One field of view of a urine filter membrane, 4× objective, 2028 × 1520 pixels. The field of view is about 1.5 mm × 1.1 mm.
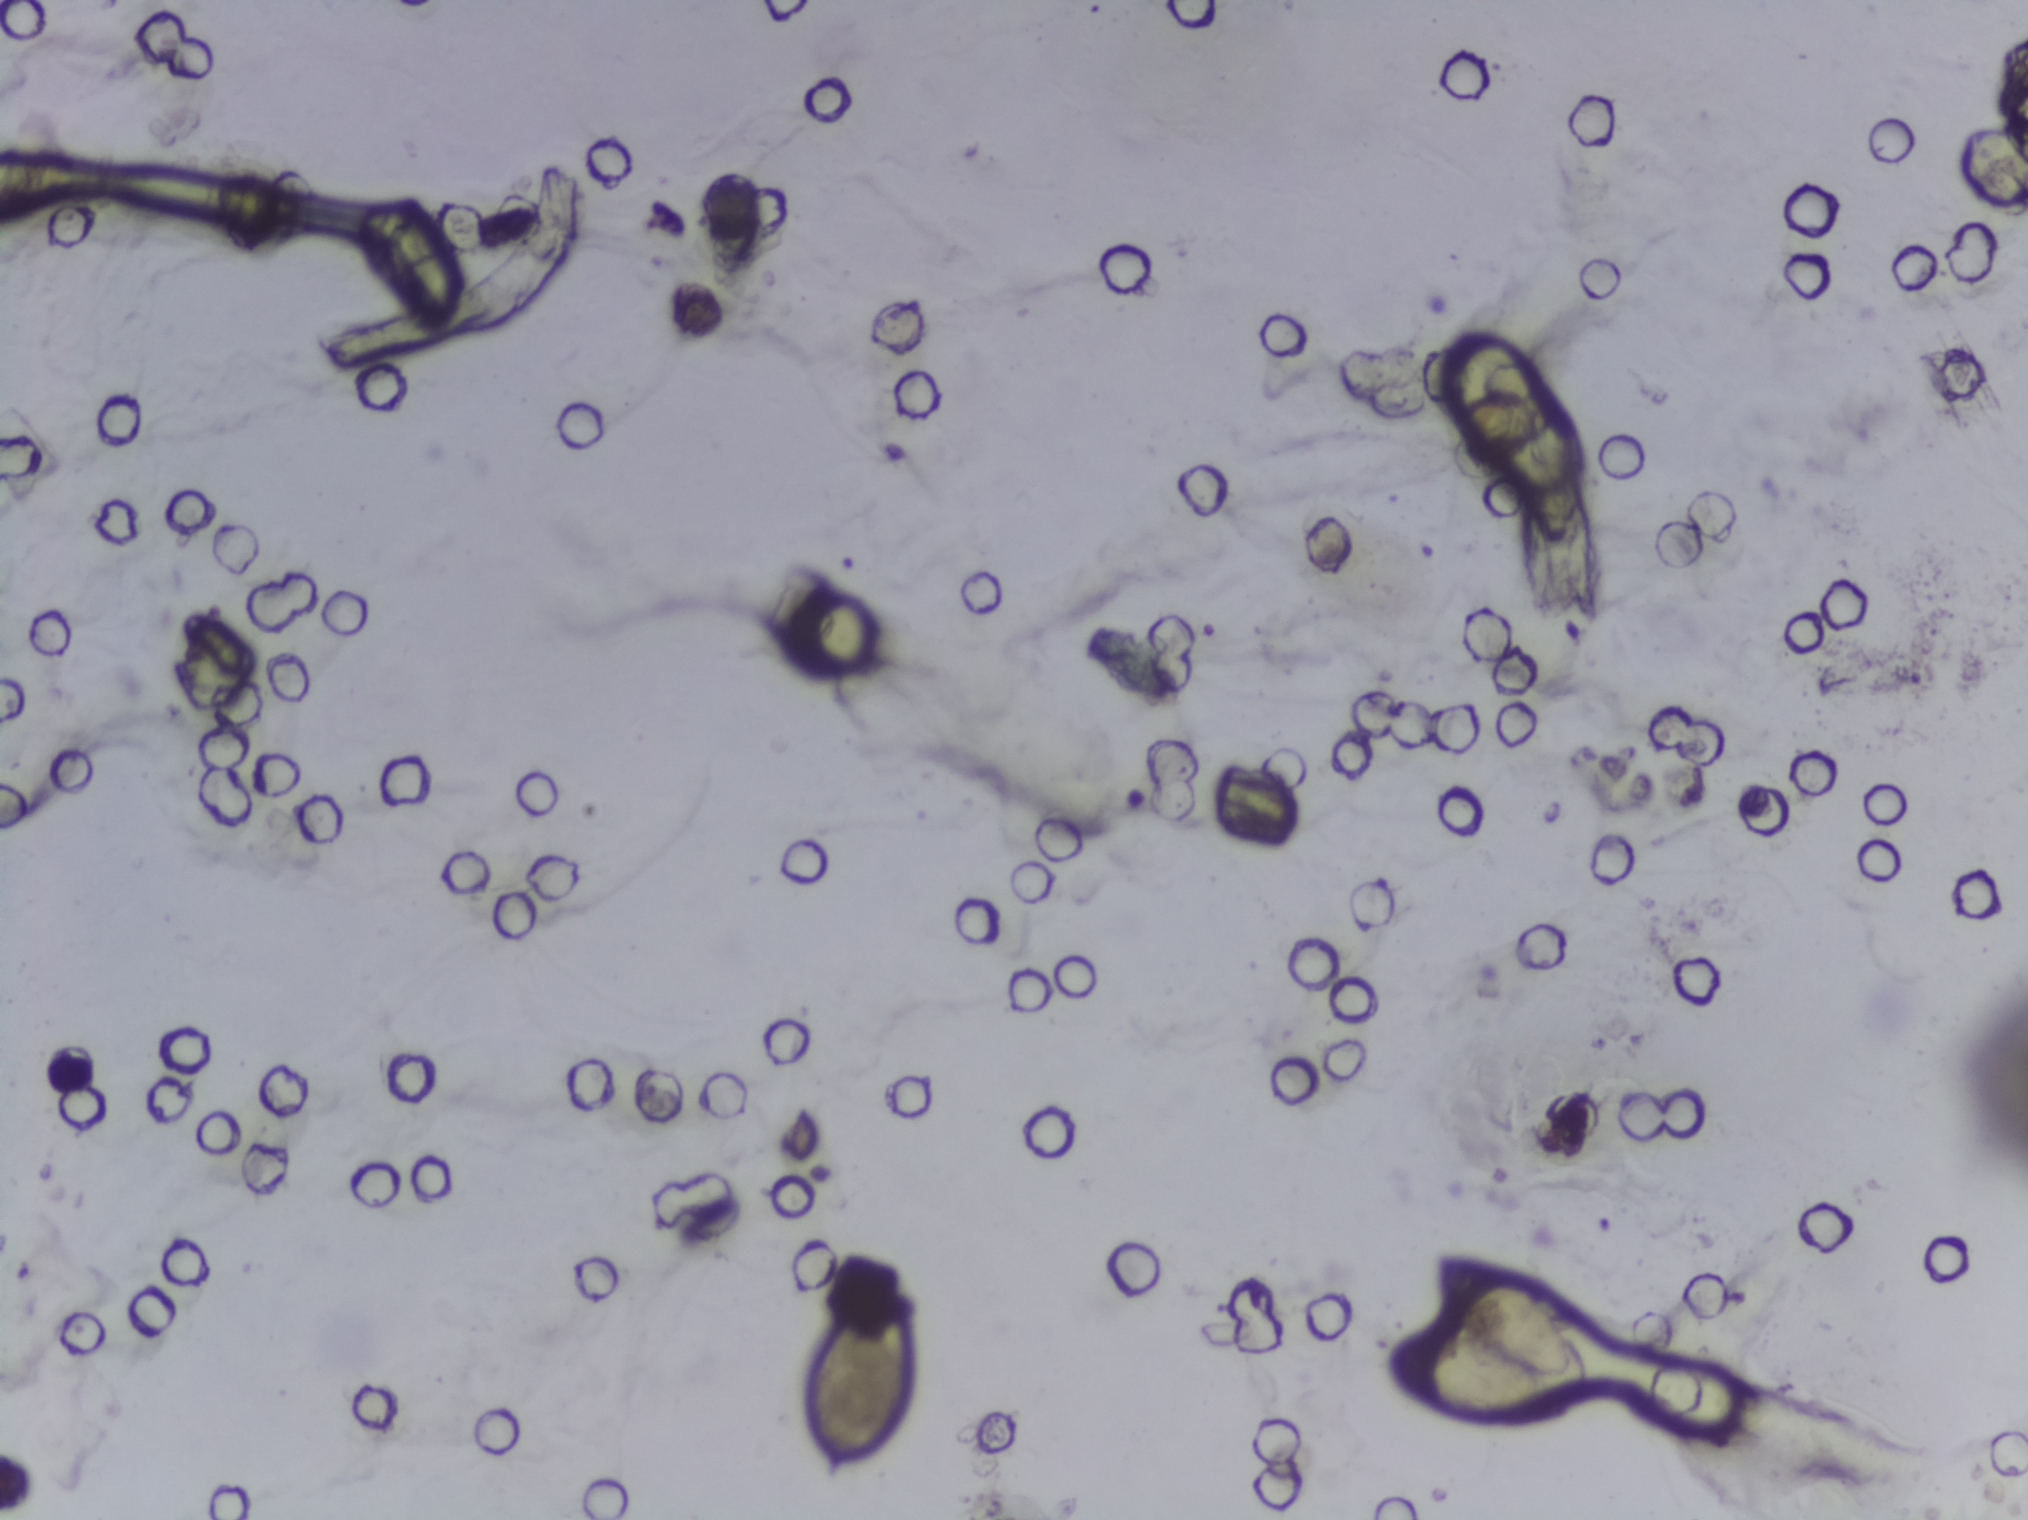
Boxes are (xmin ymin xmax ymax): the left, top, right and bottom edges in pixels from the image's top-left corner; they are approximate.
Findings: two areas outlined as Schistosoma eggs. Locations: (xmin=809 ymin=1279 xmax=911 ymax=1480); (xmin=1378 ymin=1246 xmax=1587 ymax=1425). Eggs that touch can end up inside the same outlined area. A marked egg may occasionally be S. mansoni rather than S. haematobium.